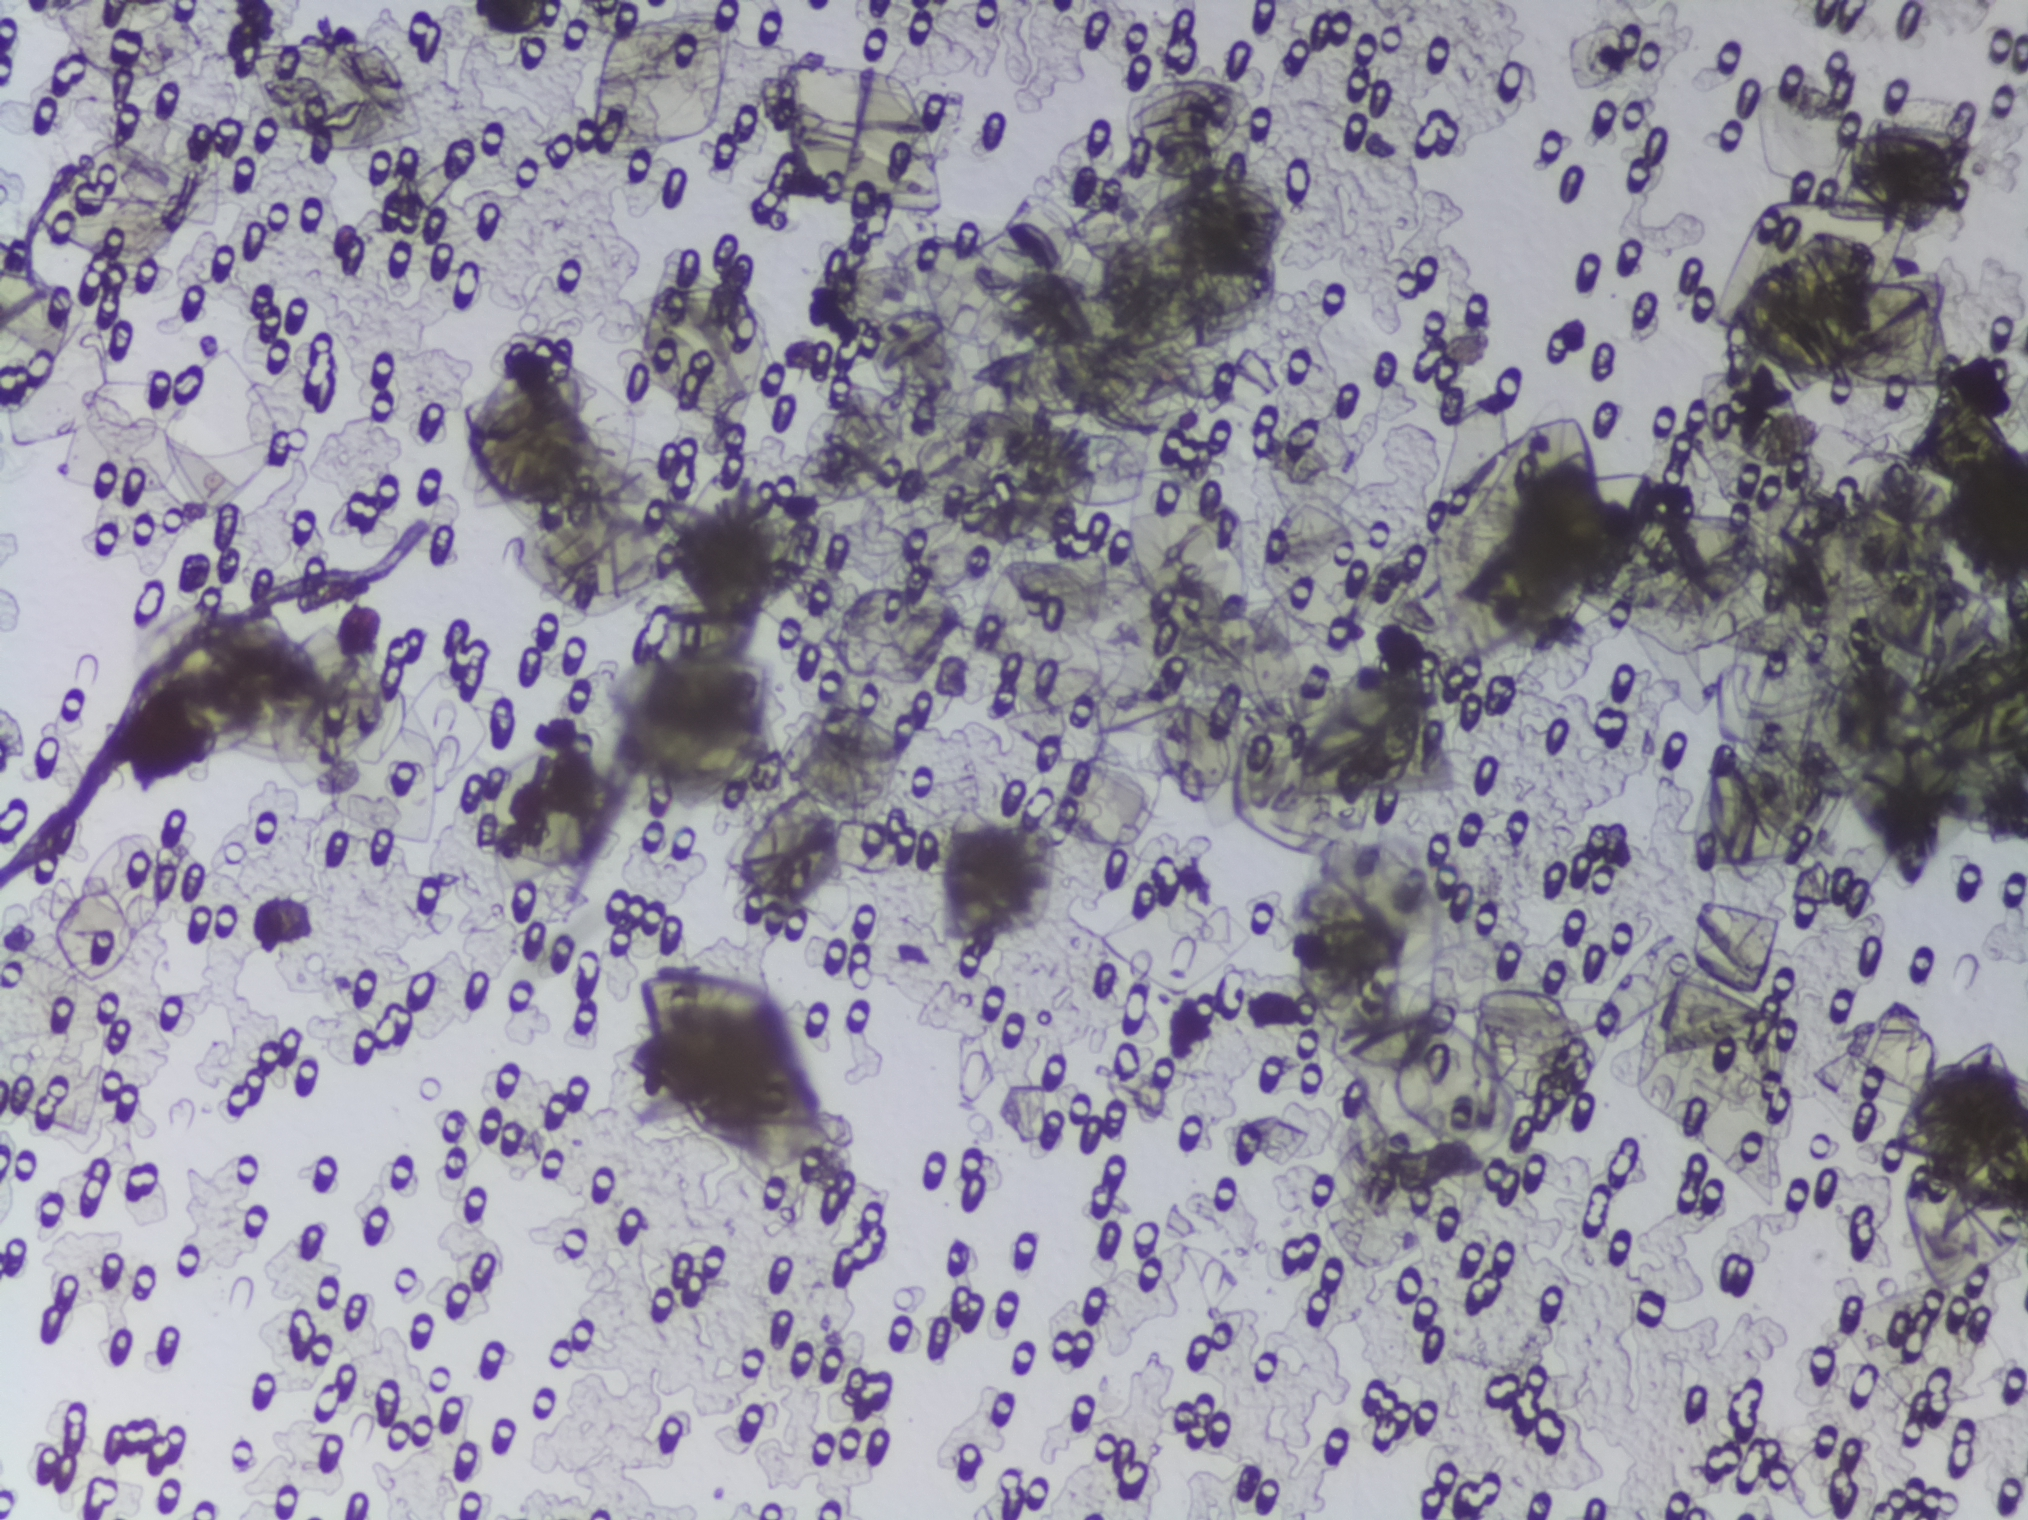
Microscope photograph (4× objective) of a membrane that a urine sample was filtered through.
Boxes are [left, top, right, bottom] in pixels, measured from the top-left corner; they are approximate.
No Schistosoma egg is outlined in this image's expert annotation.